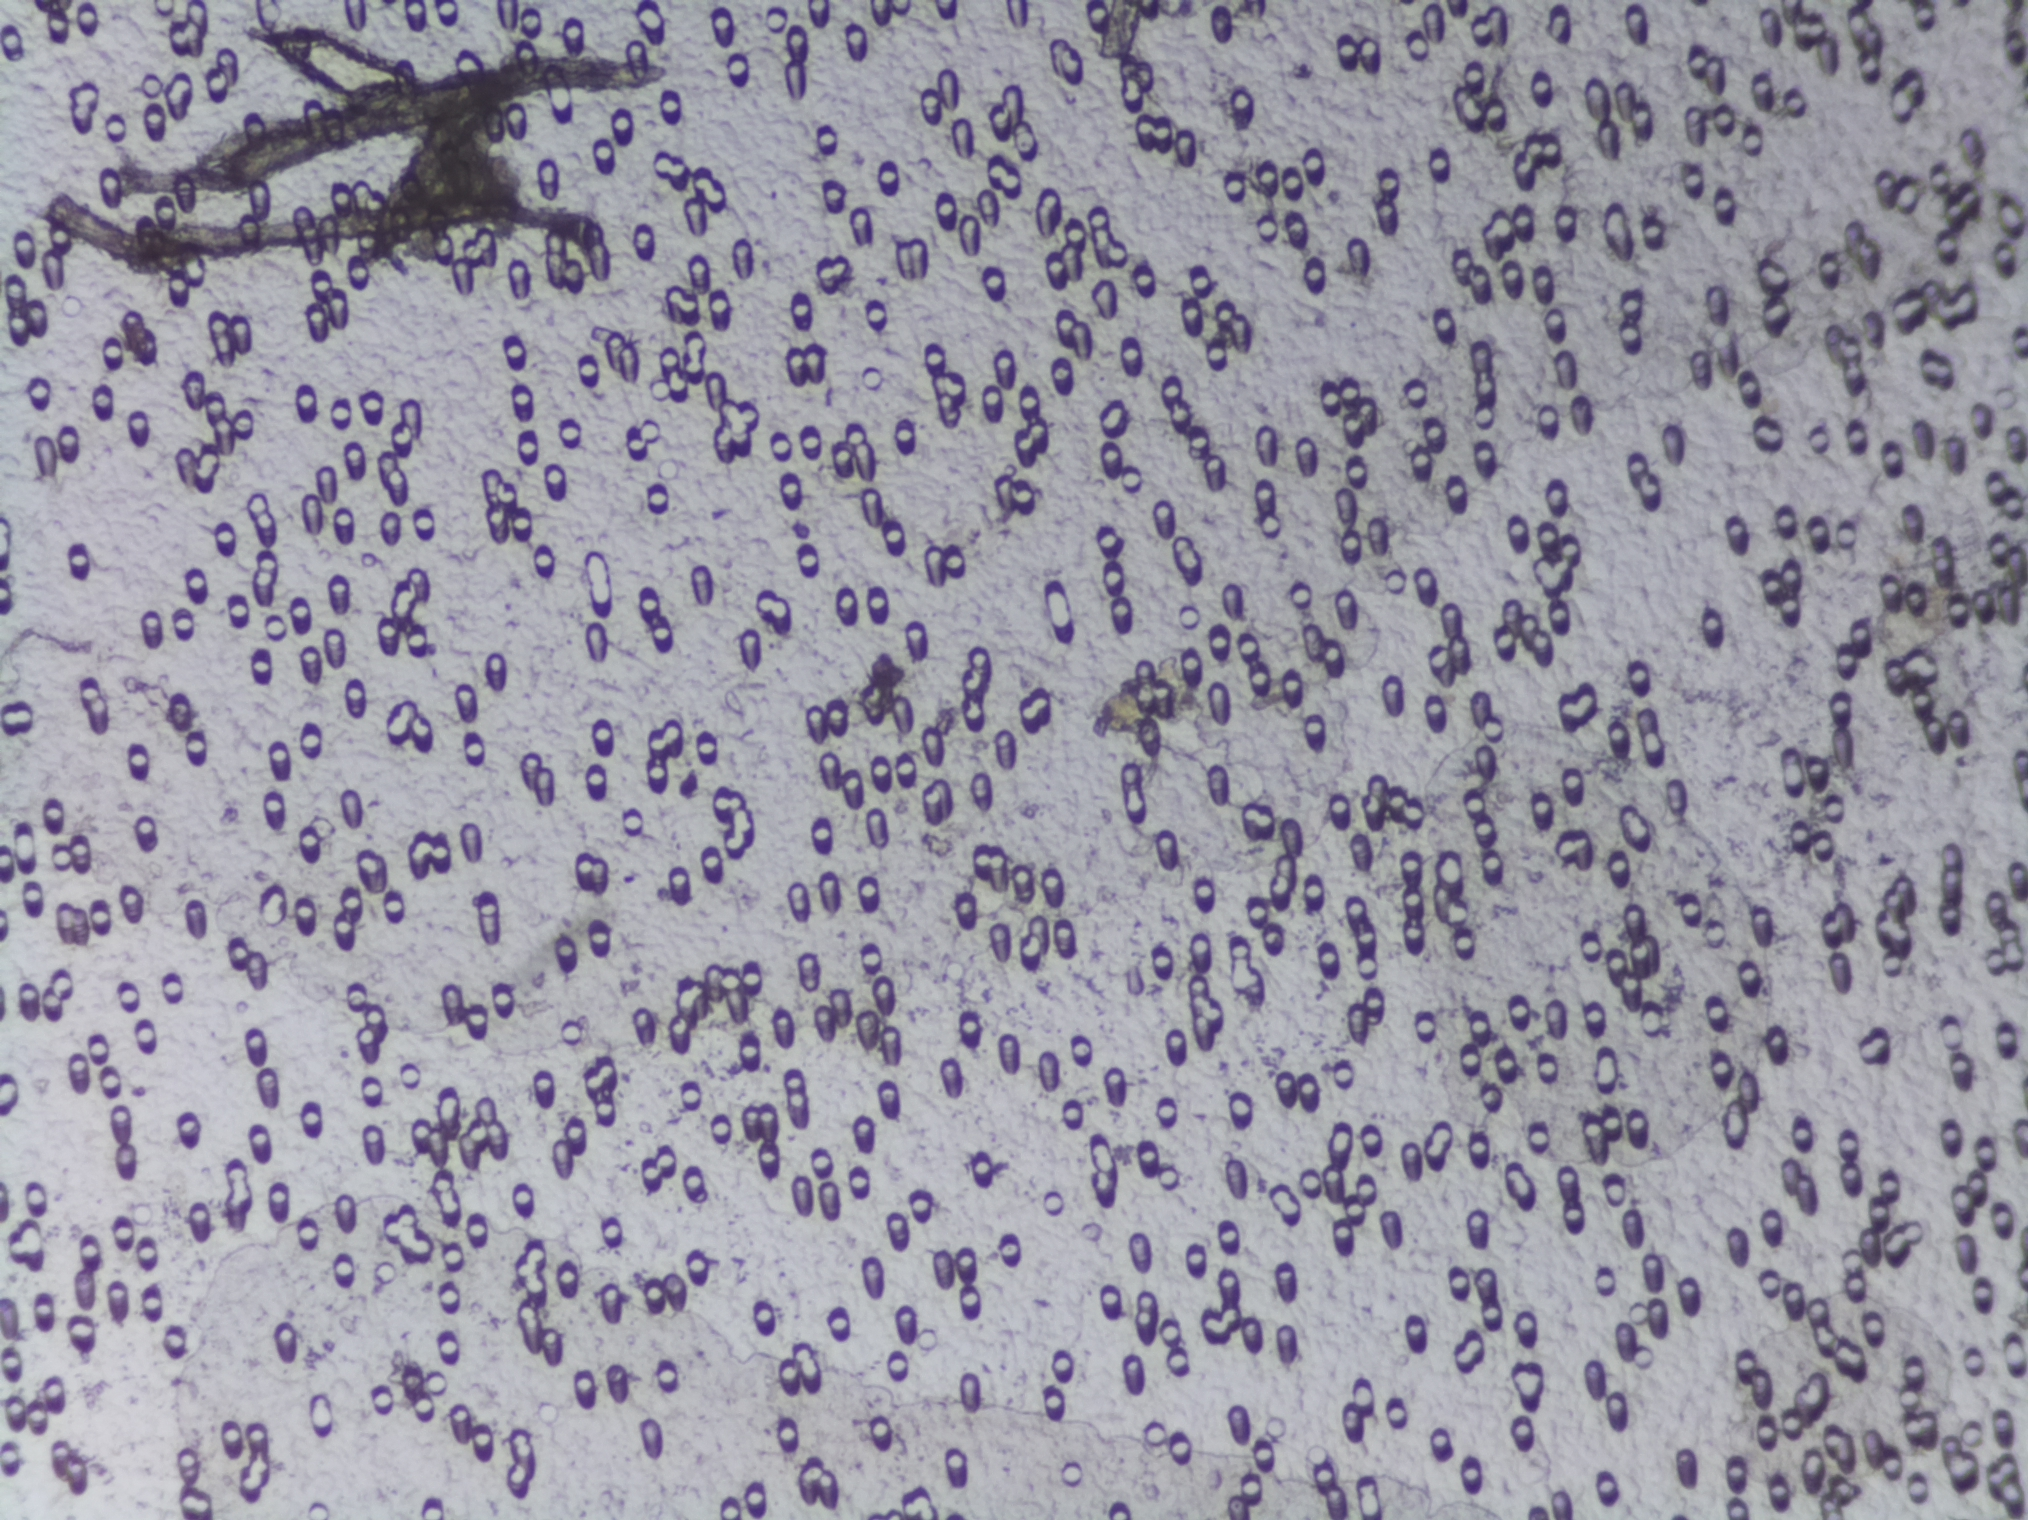
Photomicrograph of a urine filtration membrane, 4× objective.
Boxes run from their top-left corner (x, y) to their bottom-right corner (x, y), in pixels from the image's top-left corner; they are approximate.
One area of this image is outlined as Schistosoma eggs: (233, 23) to (437, 109). The marked pixels themselves, not the box around them, cover about 0.3% of the image. A single outlined area may contain several eggs.